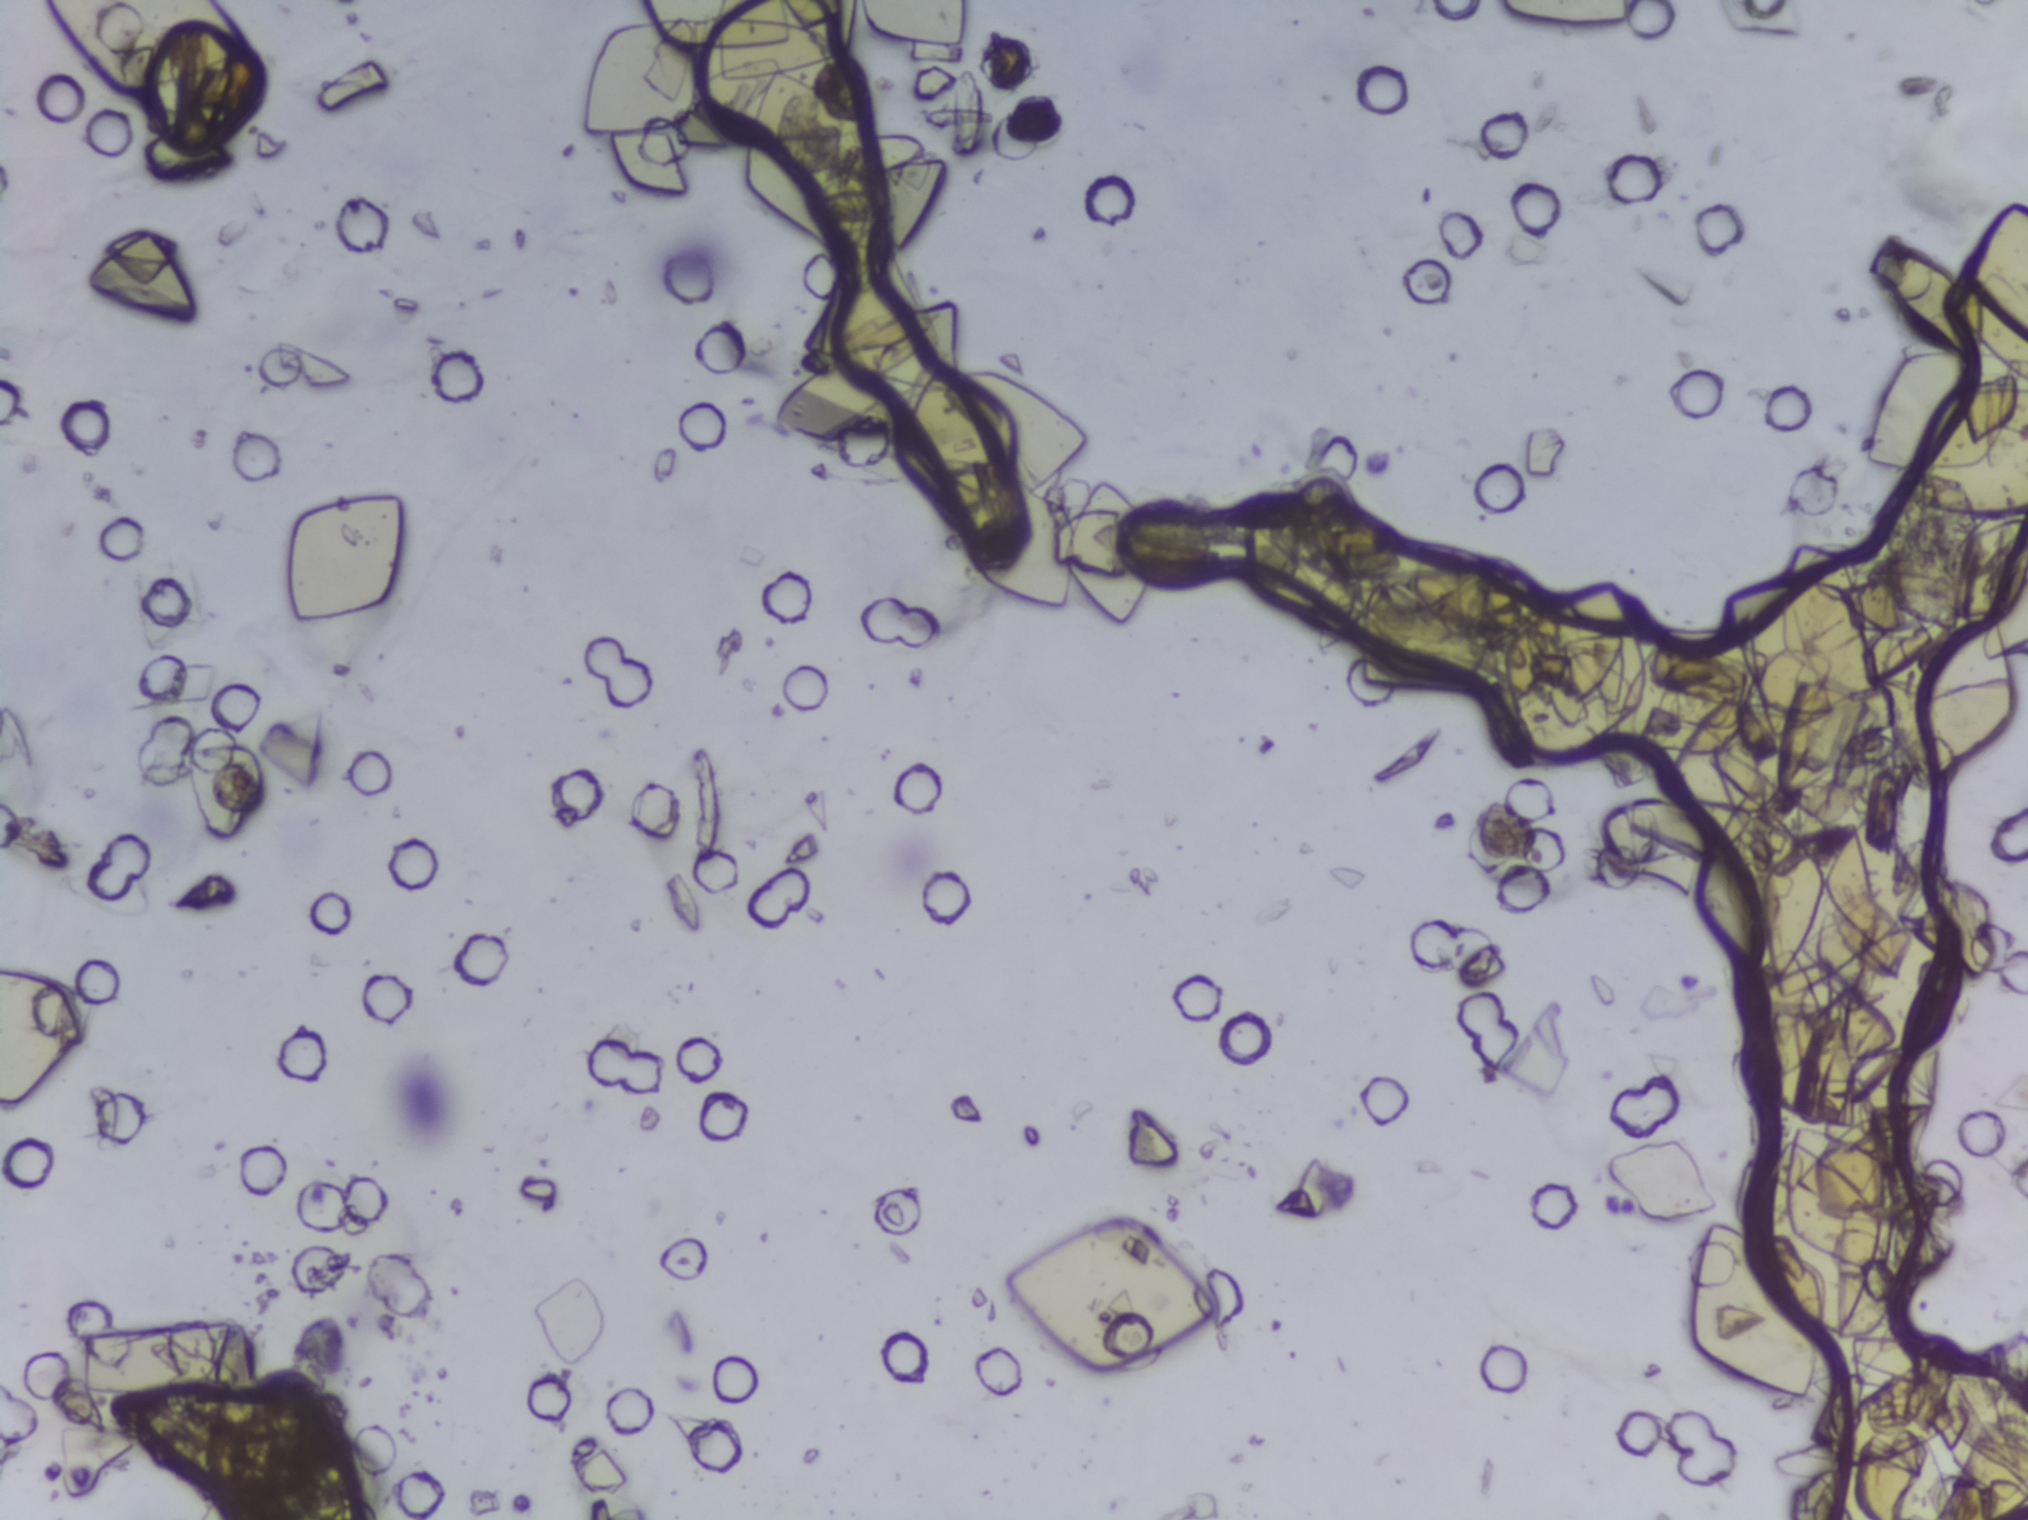
Photograph from an automated digital microscope: urine filter membrane, 4× objective.
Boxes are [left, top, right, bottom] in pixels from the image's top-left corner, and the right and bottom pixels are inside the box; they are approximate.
The expert annotation marks no Schistosoma egg in this field of view.